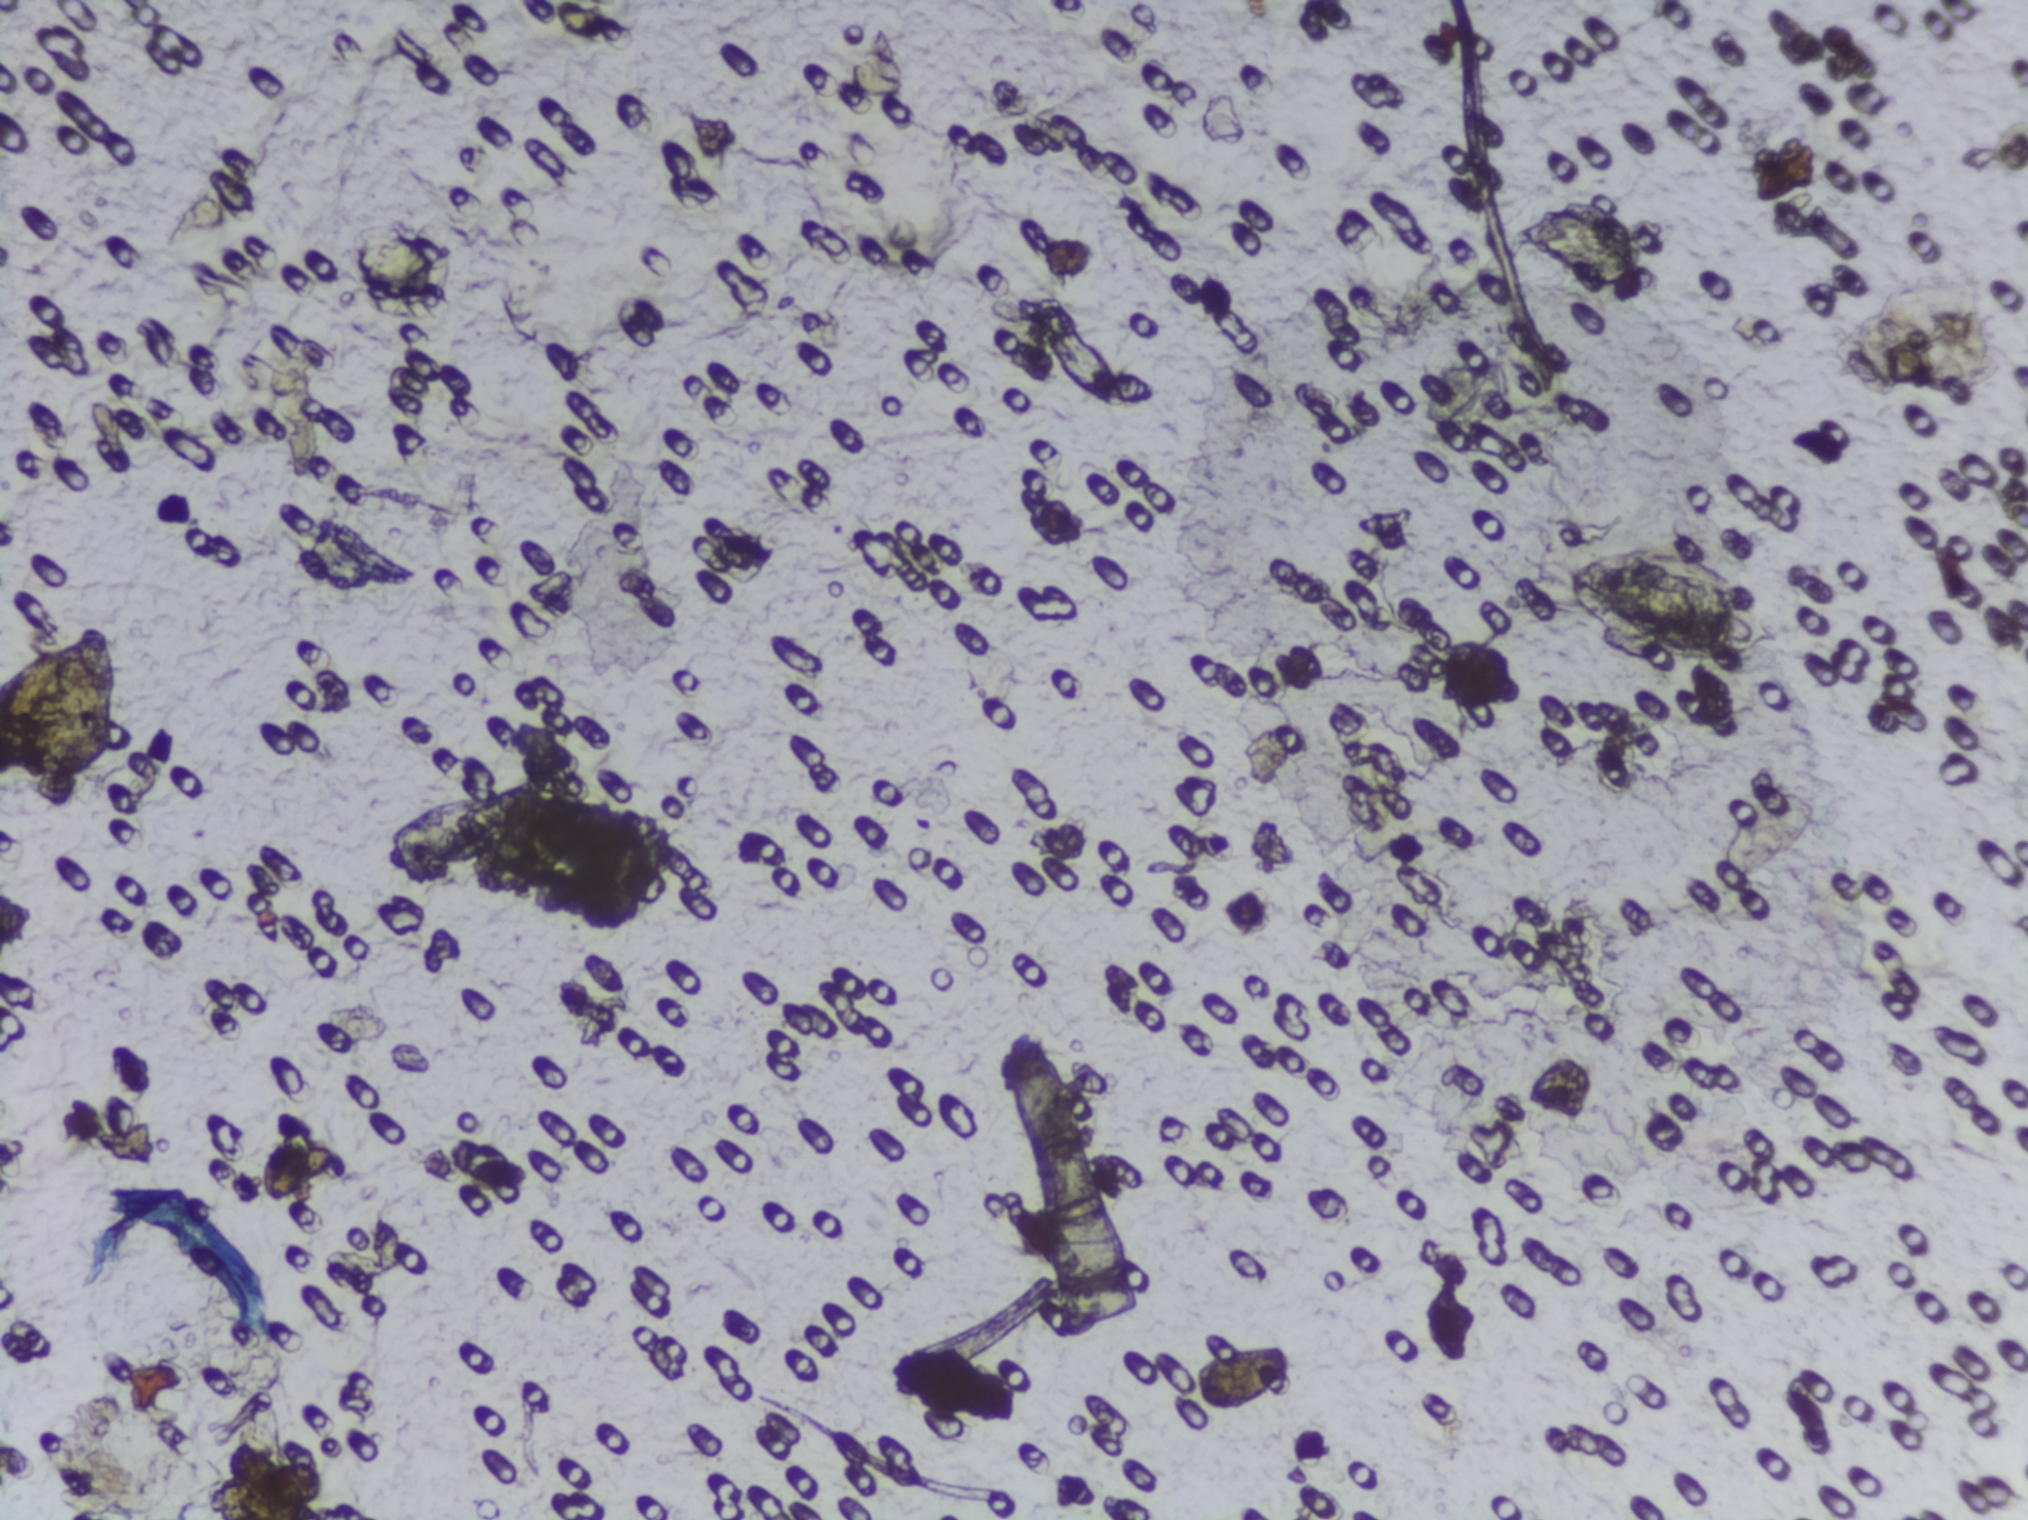
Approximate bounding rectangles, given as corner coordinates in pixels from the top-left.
The expert annotation outlines Schistosoma eggs at (x1=1561, y1=545, x2=1784, y2=662). Marked pixels, not the box around them: about 0.6% of the image. Eggs that touch can end up inside the same outlined area.
Urine filter membrane photographed through a 4× microscope objective.